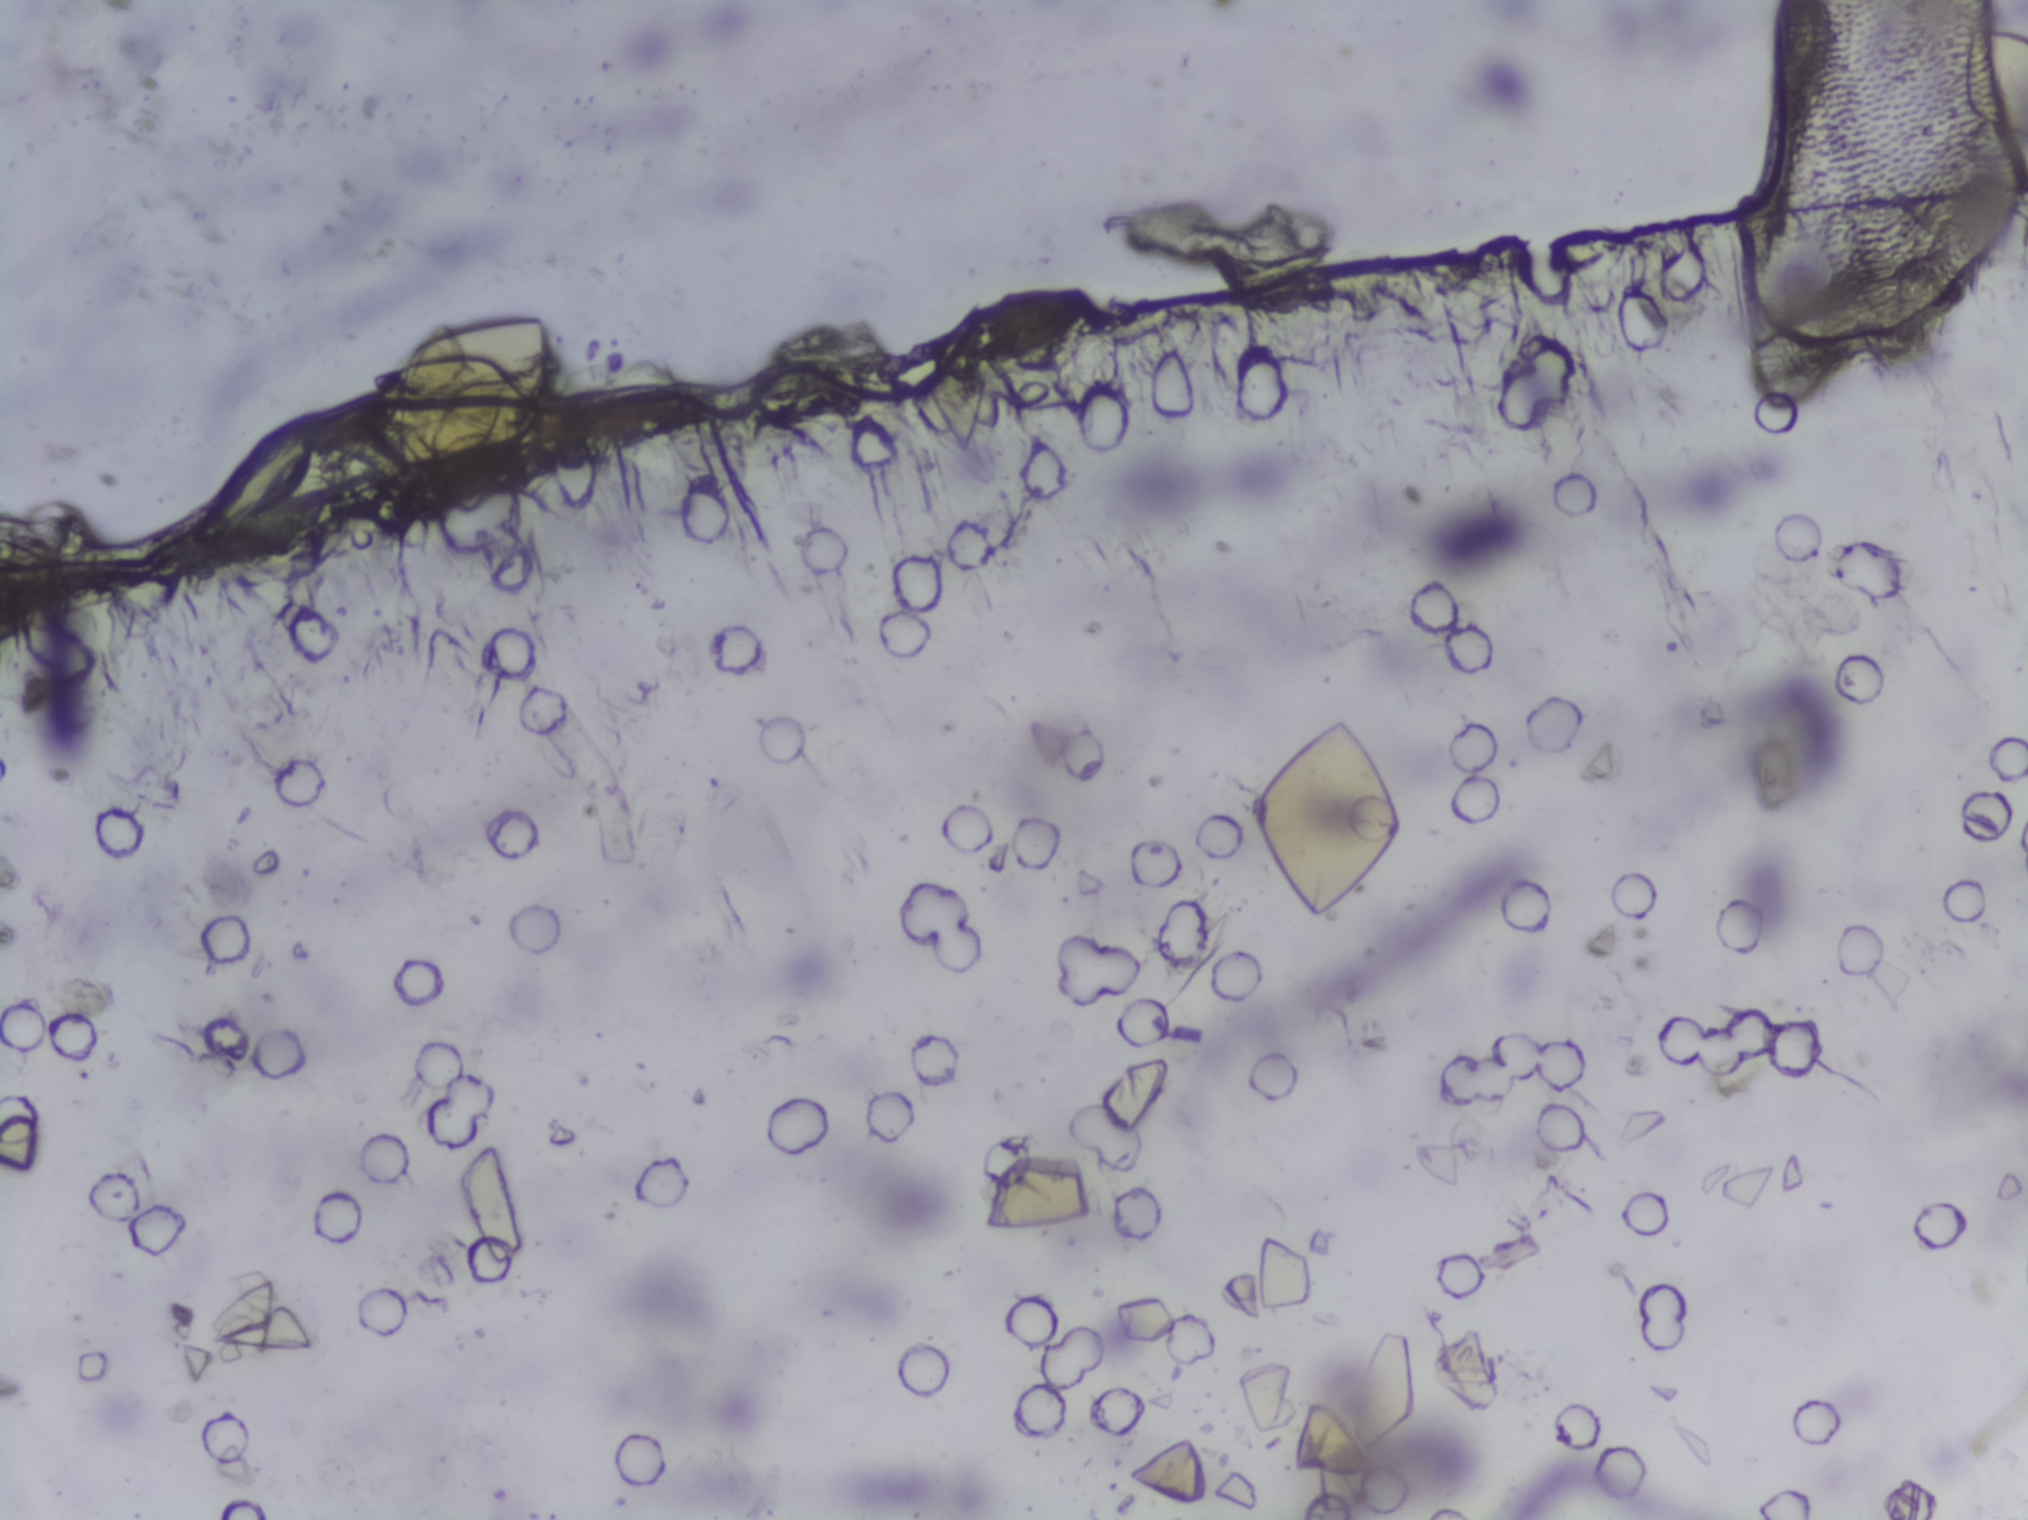
Photograph from an automated digital microscope: urine filter membrane, 4× objective.
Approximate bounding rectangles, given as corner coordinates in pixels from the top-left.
No Schistosoma egg is outlined in this image's expert annotation.